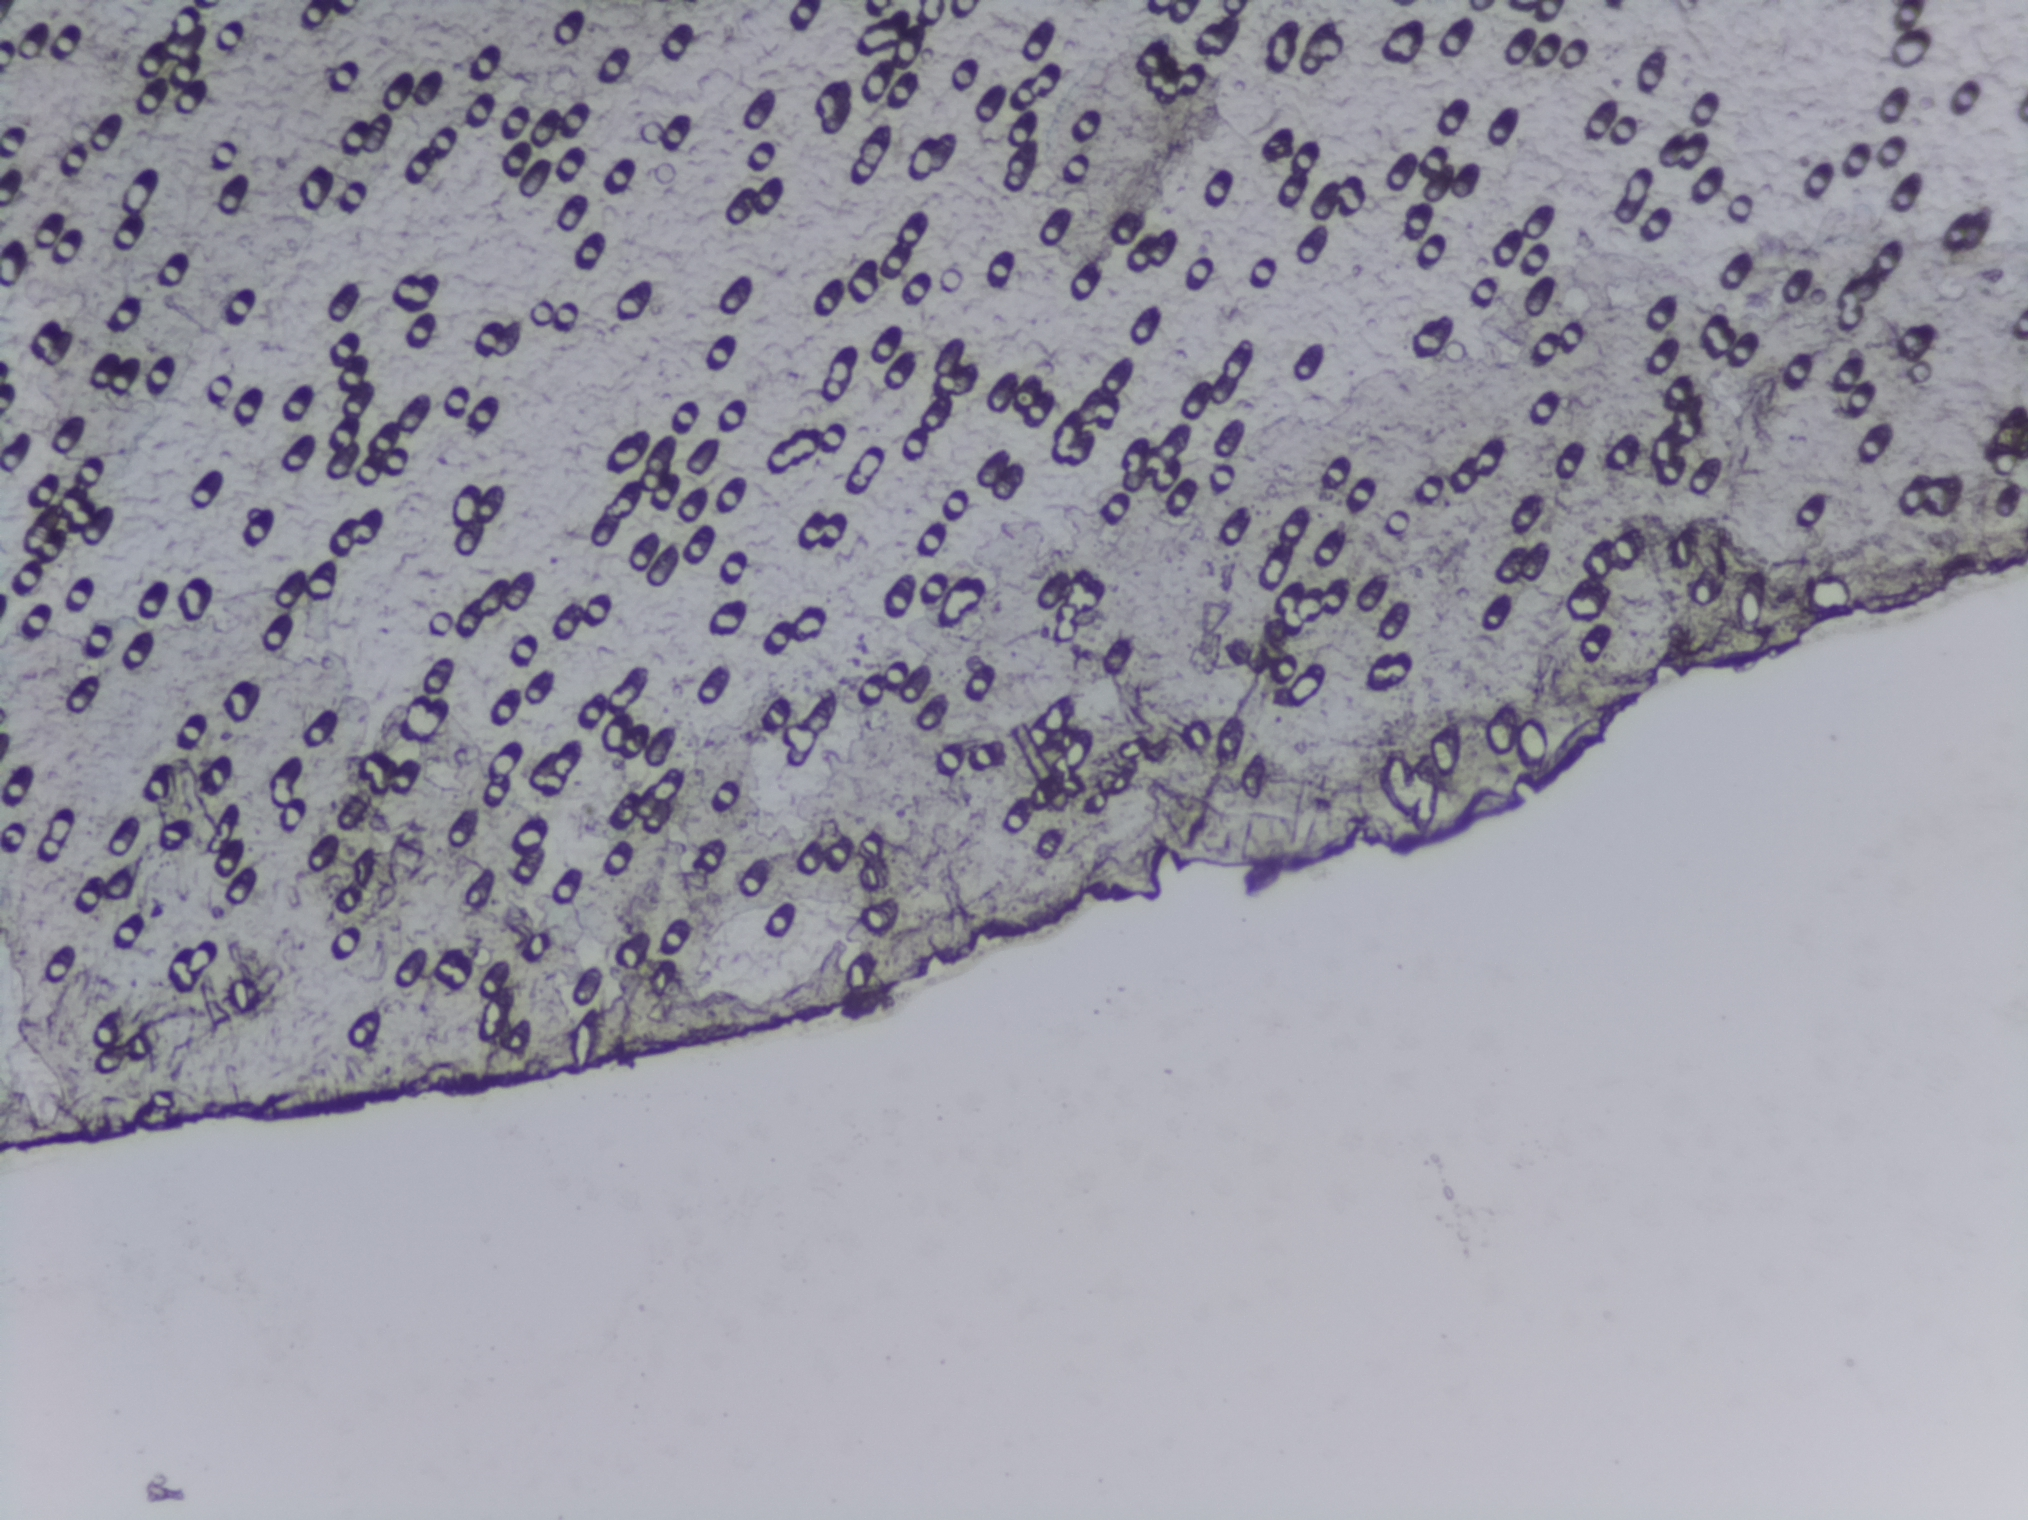
Photograph from an automated digital microscope: urine filter membrane, 4× objective. Field of view: about 1.5 mm wide and 1.1 mm high.
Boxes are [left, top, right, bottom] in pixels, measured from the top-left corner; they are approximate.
No Schistosoma egg is outlined in this image's expert annotation.